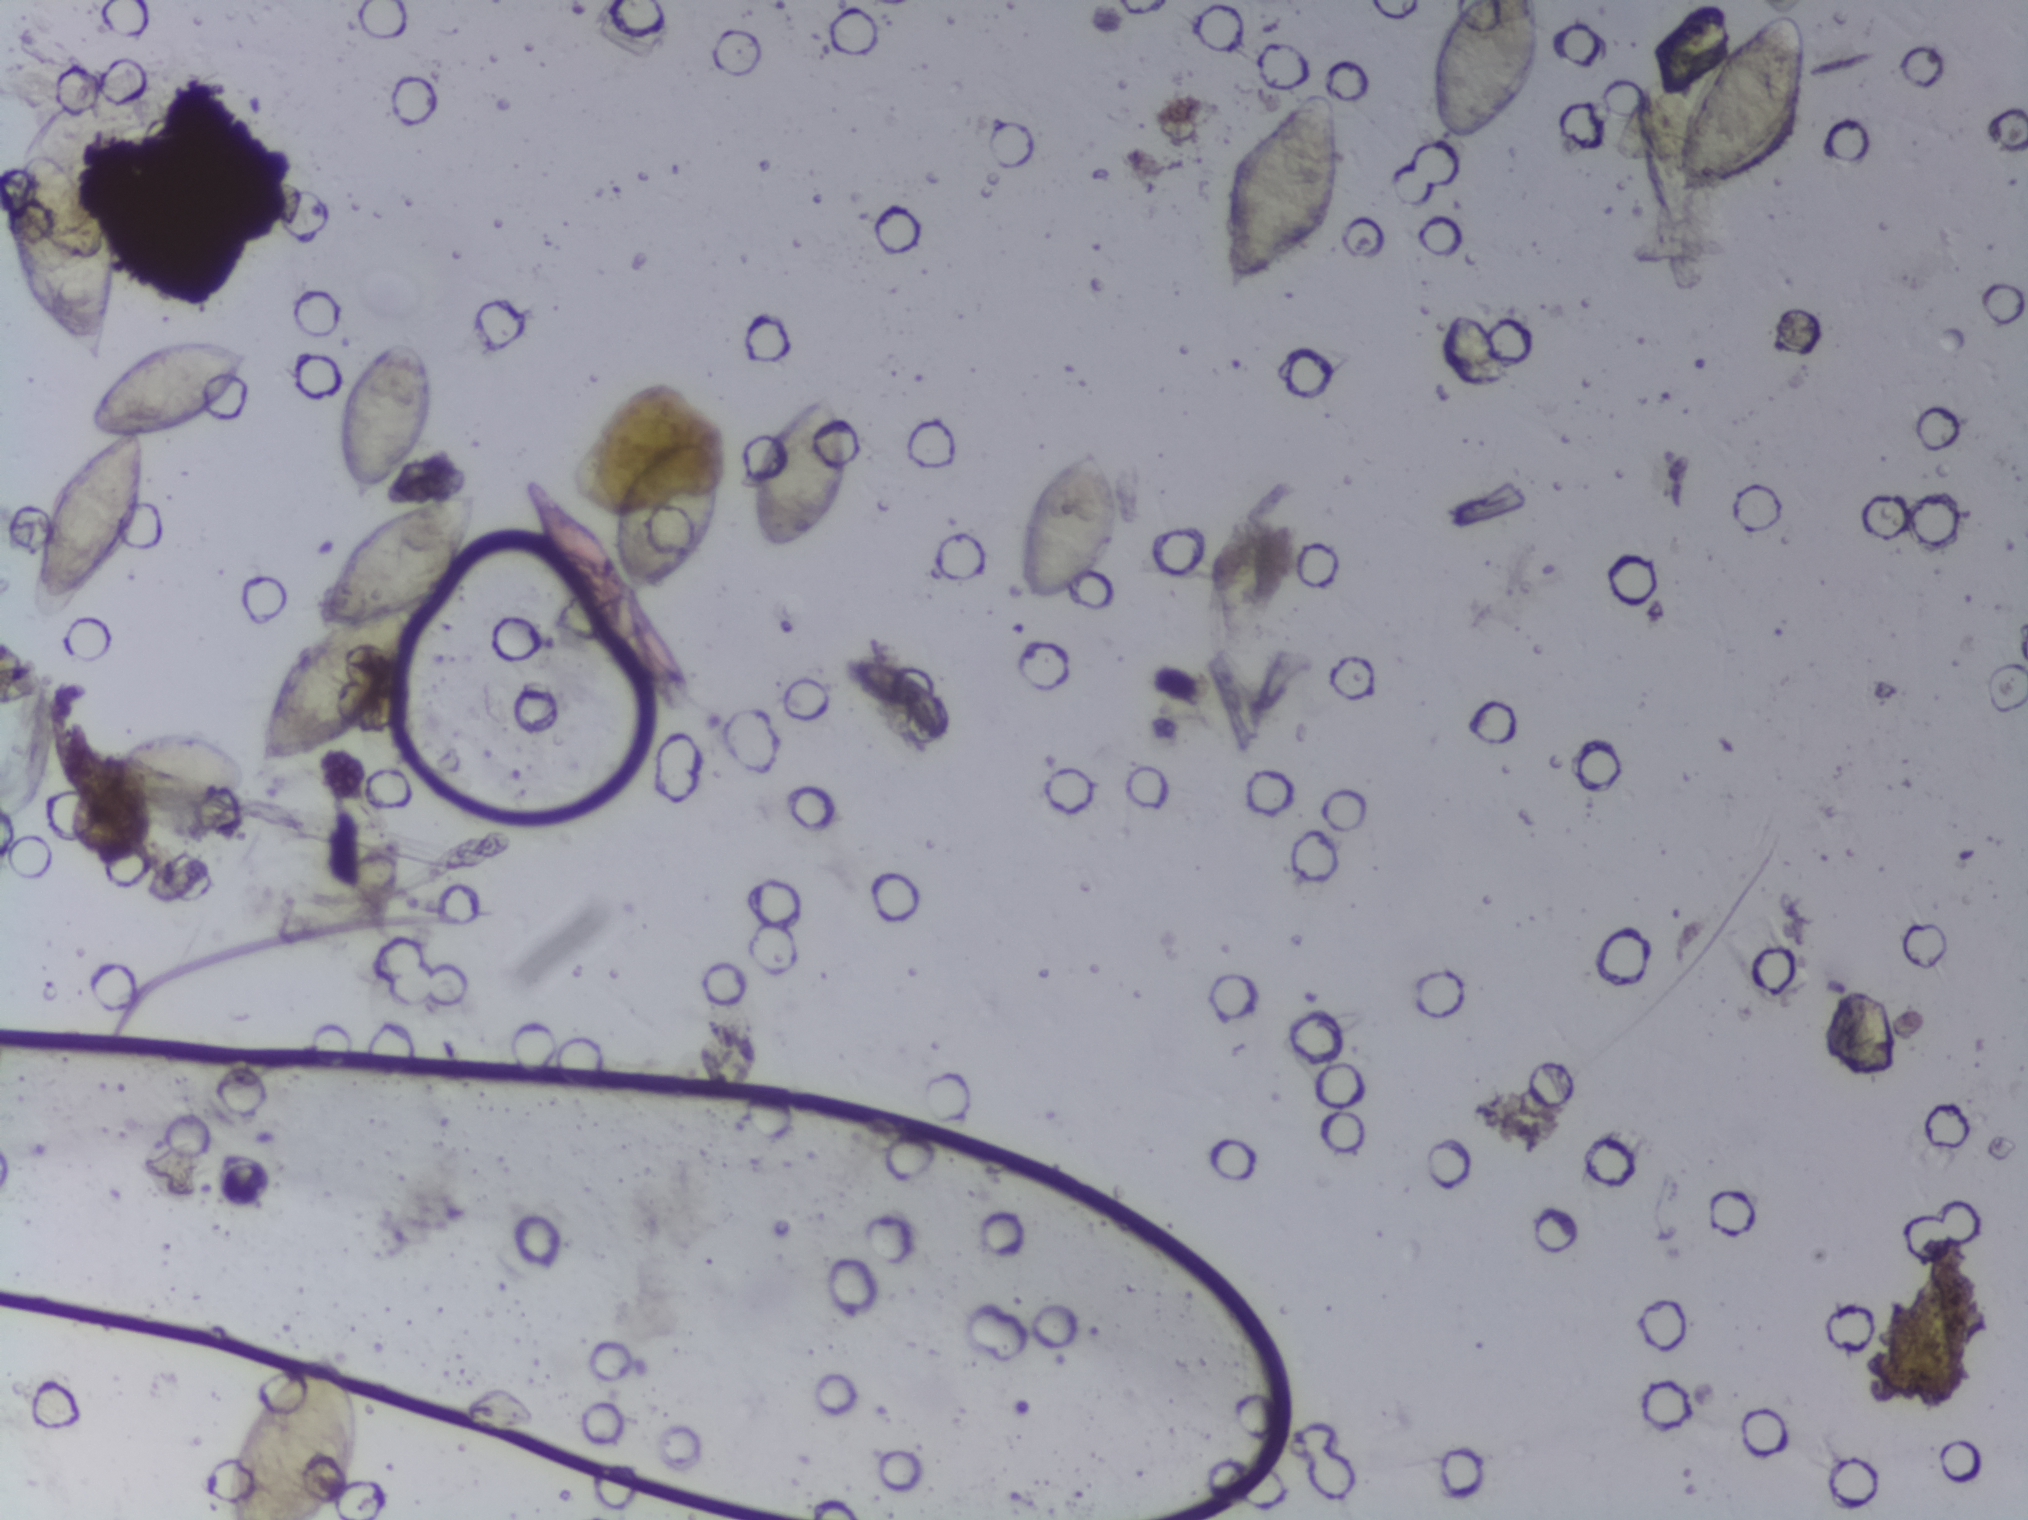
One field of view of a urine filter membrane, 4× objective, 2028 × 1520 pixels. Field of view: about 1.5 mm wide and 1.1 mm high.
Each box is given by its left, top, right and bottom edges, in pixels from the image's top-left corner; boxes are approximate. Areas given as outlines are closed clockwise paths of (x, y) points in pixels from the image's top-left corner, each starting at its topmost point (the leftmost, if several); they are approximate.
Areas outlined as Schistosoma eggs, left to right:
1. box (left=0, top=649, right=62, bottom=825) (reaching the left edge of the frame)
2. box (left=1, top=140, right=120, bottom=367)
3. outline (181, 337), (252, 347), (252, 363), (223, 407), (143, 438), (146, 484), (135, 534), (63, 614), (45, 618), (31, 612), (32, 561), (53, 490), (70, 466), (110, 438), (91, 426), (96, 398), (132, 357)
4. box (left=95, top=729, right=247, bottom=815)
5. box (left=225, top=1348, right=356, bottom=1519) (reaching the bottom edge of the frame)
6. outline (436, 490), (477, 491), (482, 514), (456, 588), (420, 614), (409, 662), (389, 705), (322, 758), (260, 767), (266, 704), (291, 651), (320, 627), (316, 608), (341, 549), (381, 514)
7. box (left=341, top=338, right=435, bottom=504)
8. box (left=609, top=431, right=720, bottom=604)
9. box (left=749, top=393, right=848, bottom=556)
10. box (left=1017, top=448, right=1119, bottom=610)
11. box (left=1220, top=88, right=1344, bottom=293)
12. box (left=1430, top=0, right=1542, bottom=147) (reaching the top edge of the frame)
13. box (left=1676, top=16, right=1809, bottom=200)
A single outlined area may contain several eggs. A marked egg may occasionally be S. mansoni rather than S. haematobium.